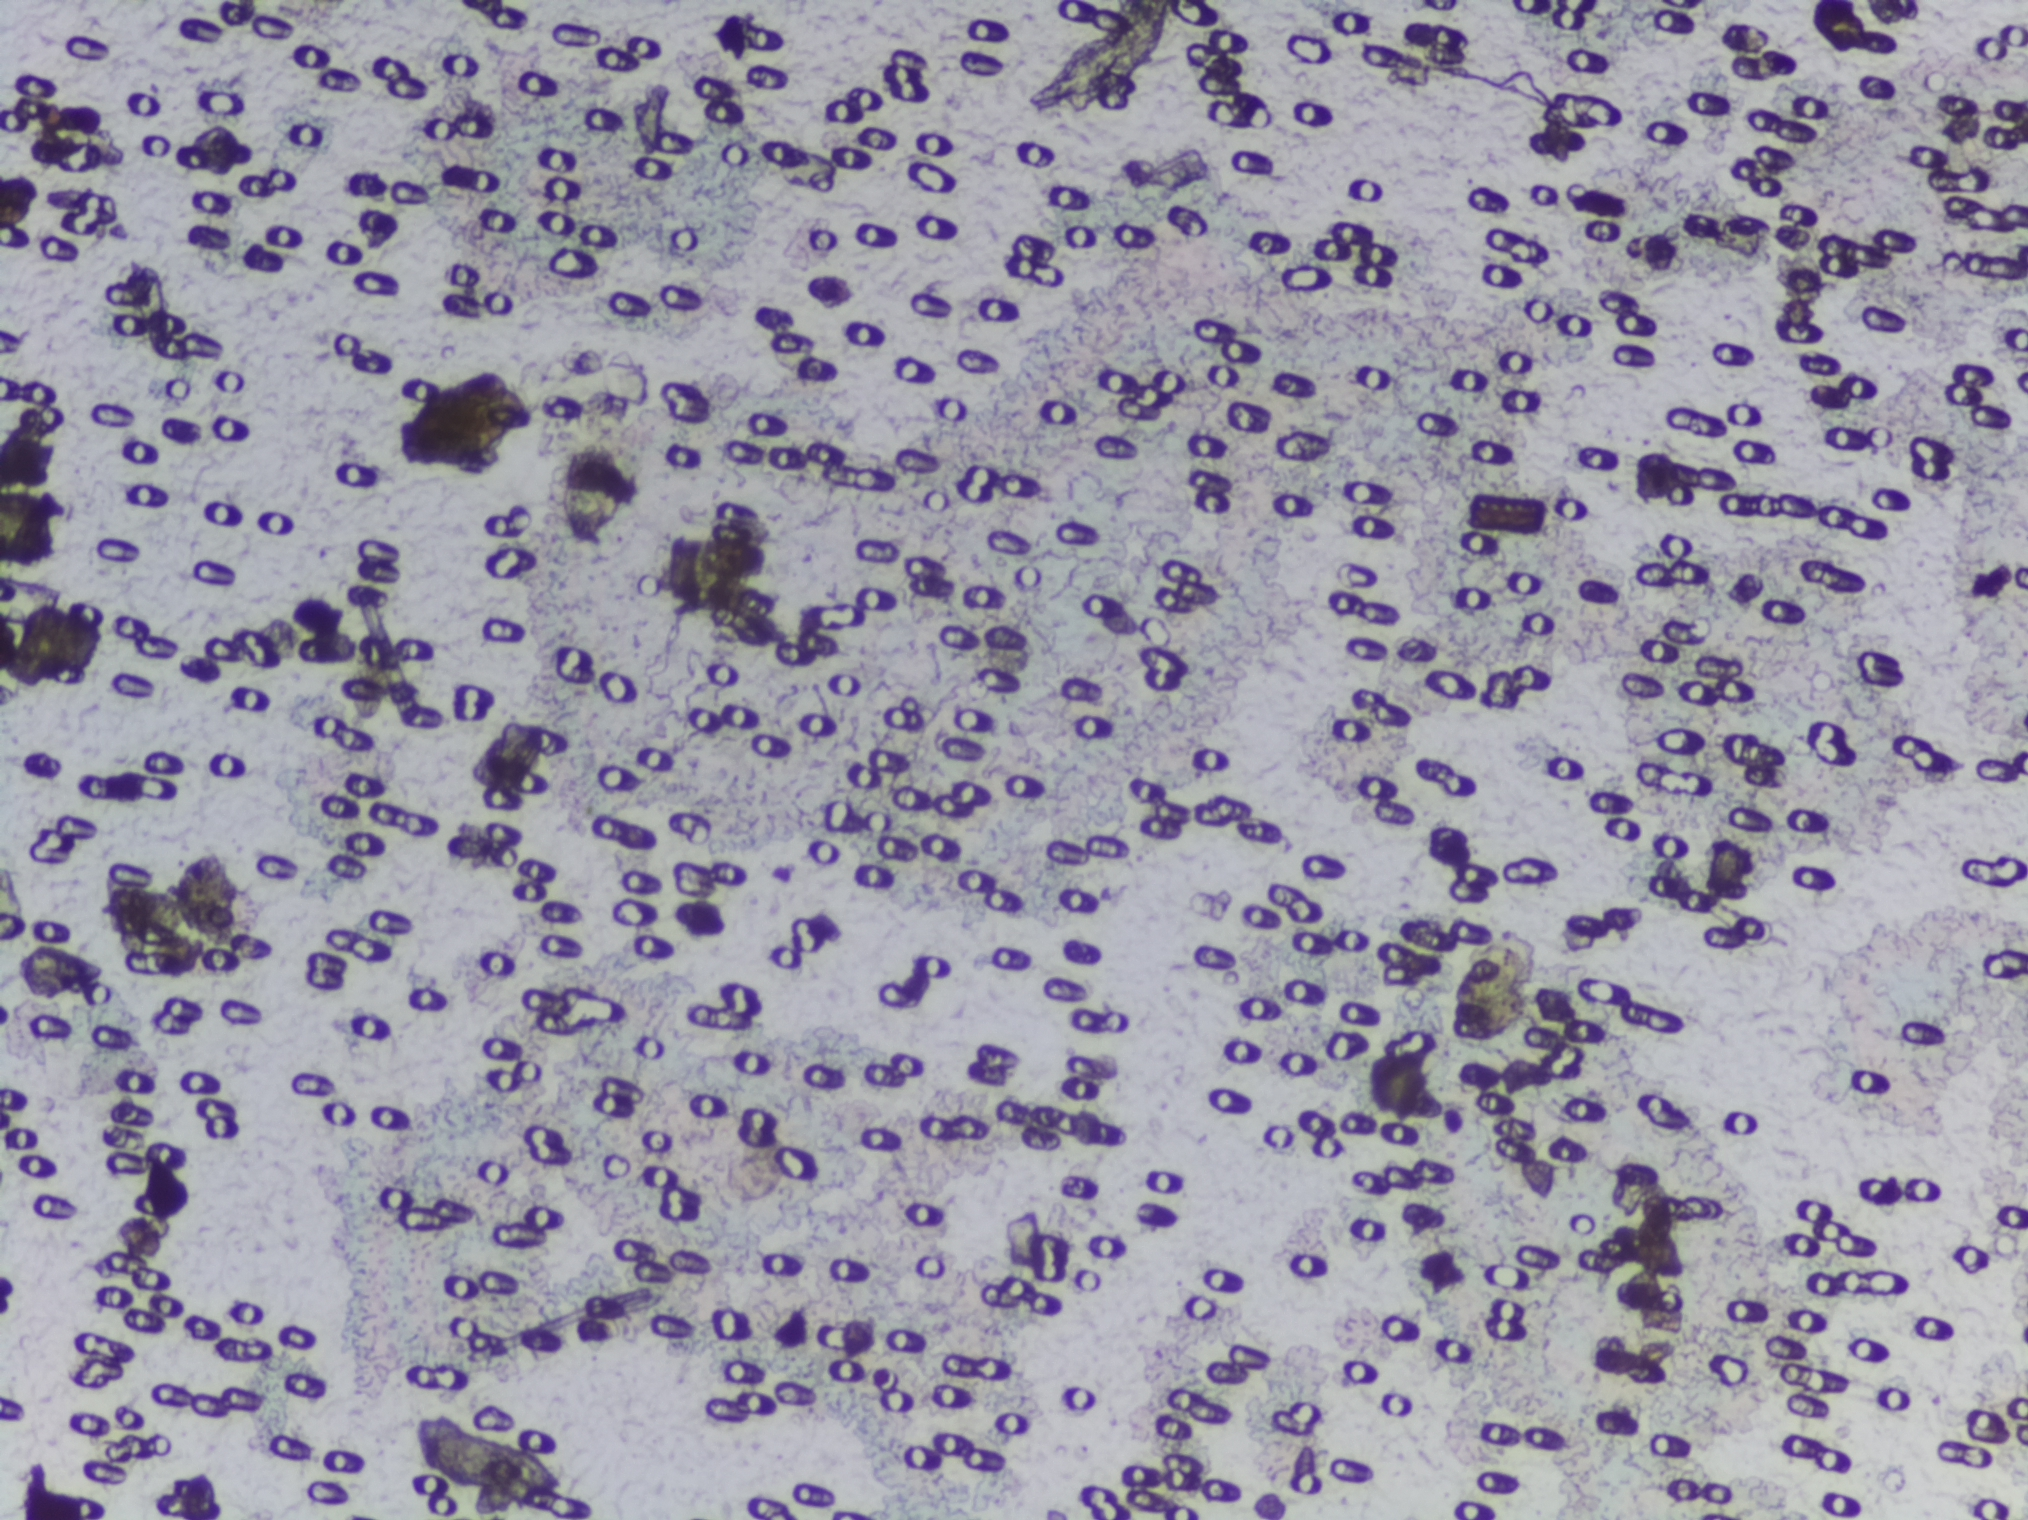
Urine filtration membrane under a 4× objective, photographed by an automated digital microscope.
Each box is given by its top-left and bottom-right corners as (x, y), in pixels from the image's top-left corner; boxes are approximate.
No Schistosoma egg is outlined in this image's expert annotation.